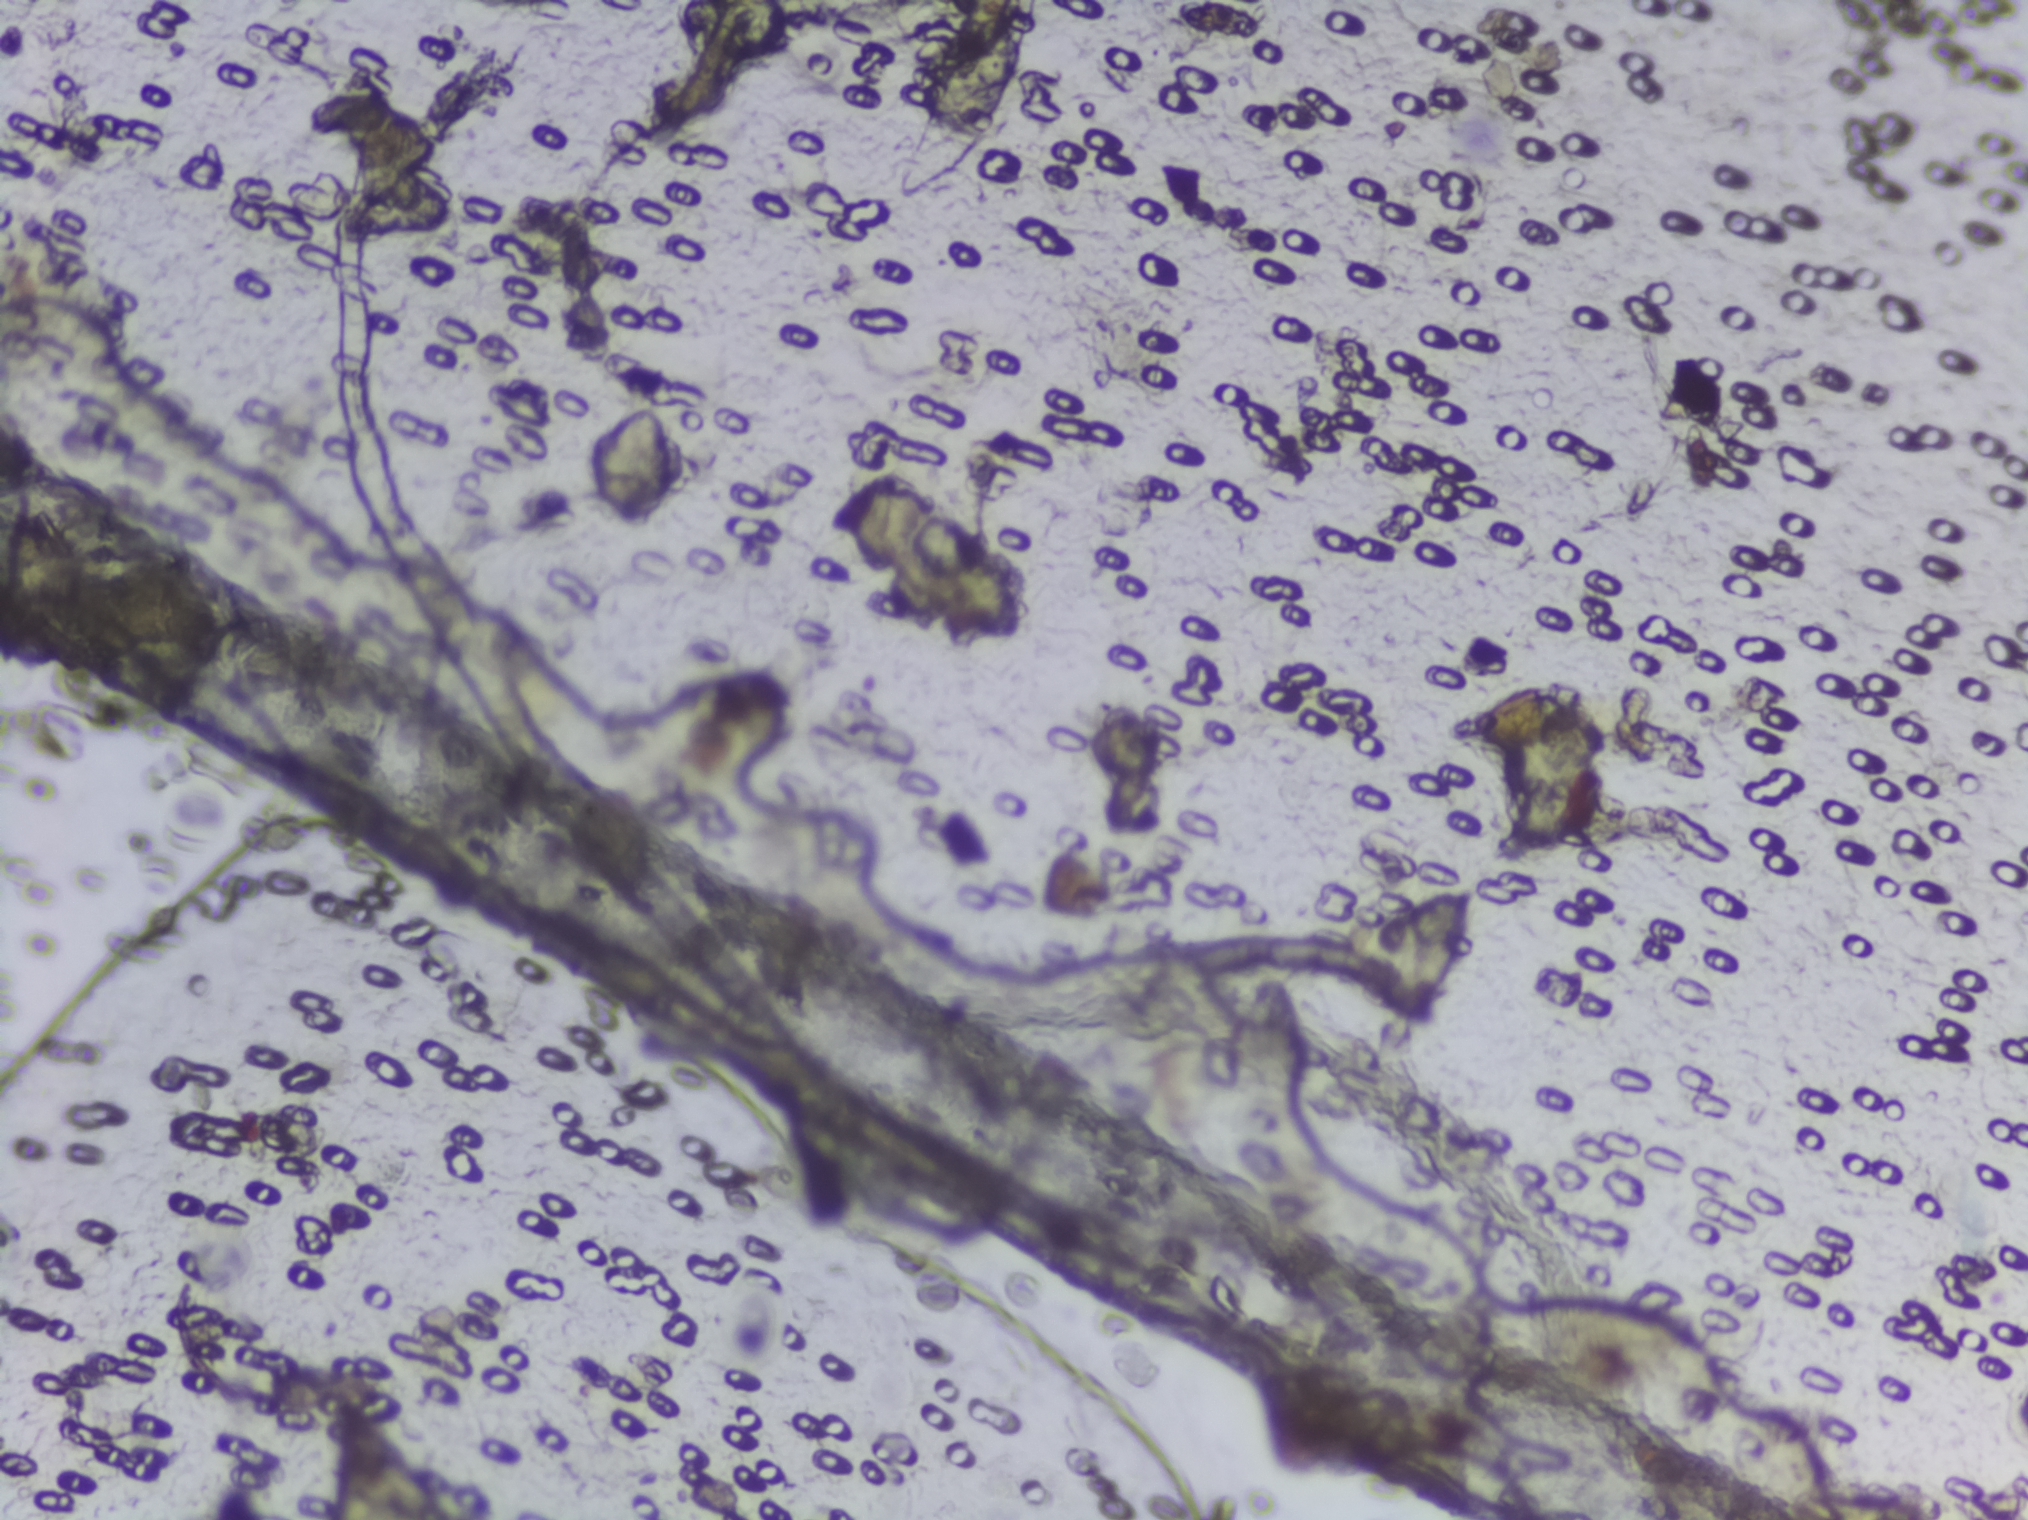
Photograph from an automated digital microscope: urine filter membrane, 4× objective.
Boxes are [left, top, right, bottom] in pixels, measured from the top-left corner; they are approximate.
Schistosoma eggs are outlined in the expert annotation at [587, 400, 675, 534]; [911, 519, 1023, 638]; [1379, 882, 1479, 1014]. Eggs that touch can end up inside the same outlined area.